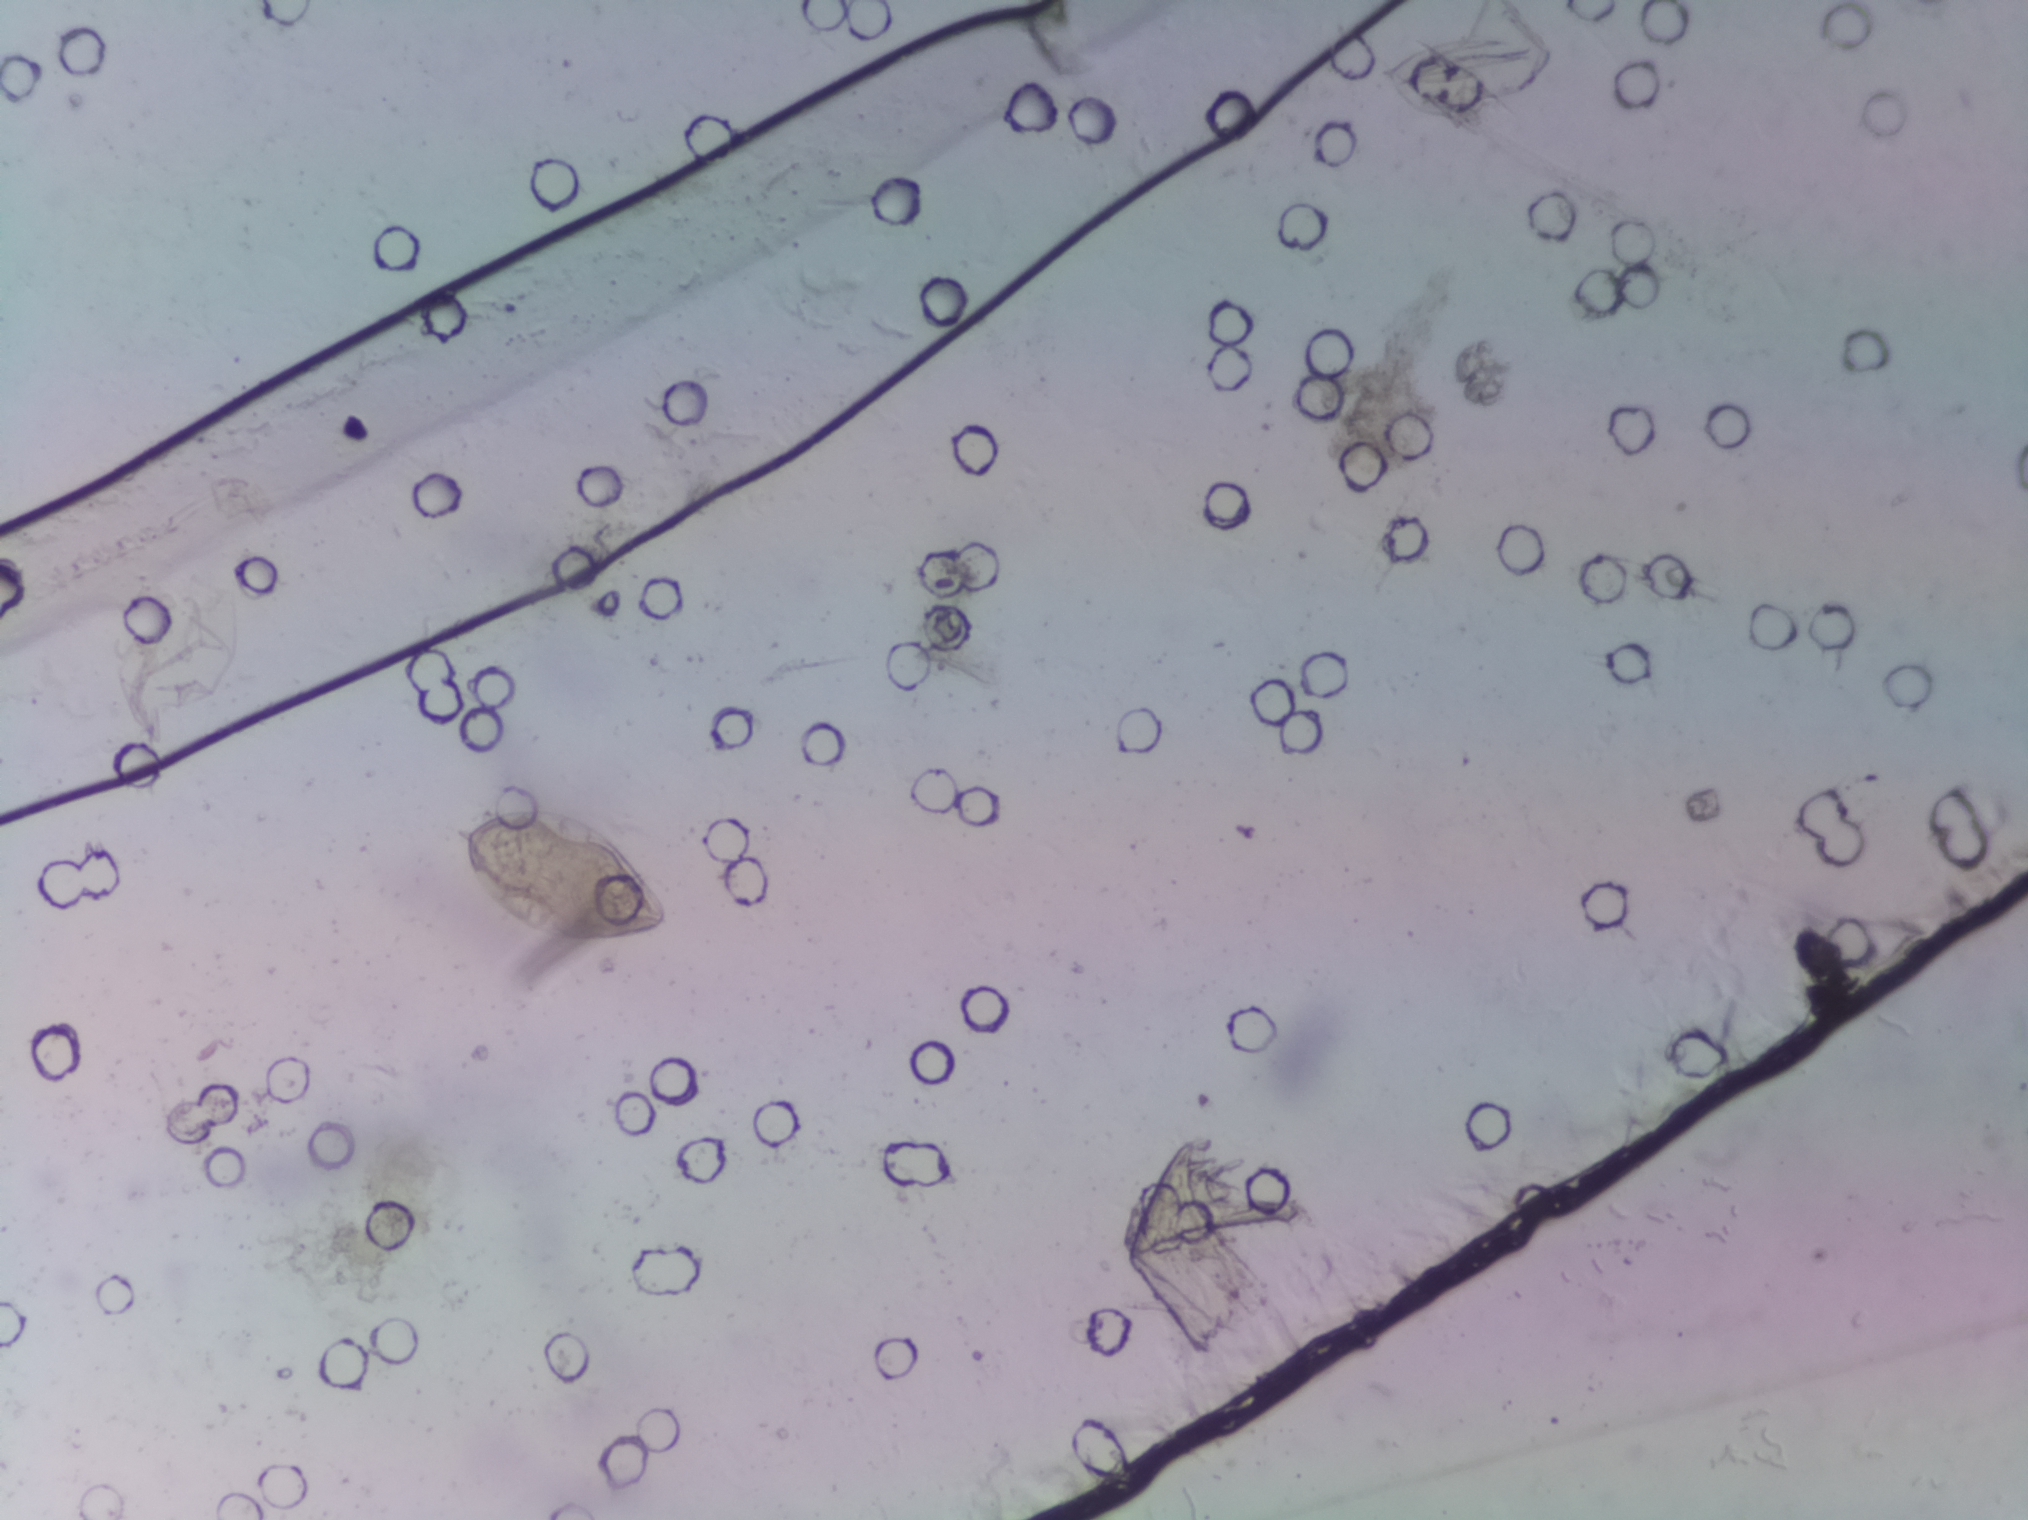
Urine filtration membrane under a 4× objective, photographed by an automated digital microscope. The image covers about 1.5 × 1.1 mm of the membrane.
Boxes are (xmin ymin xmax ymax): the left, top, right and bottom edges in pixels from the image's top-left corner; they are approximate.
Schistosoma eggs are outlined in the expert annotation at (xmin=458 ymin=802 xmax=668 ymax=942). An outlined area can hold more than one egg. A marked egg may occasionally be S. mansoni rather than S. haematobium.